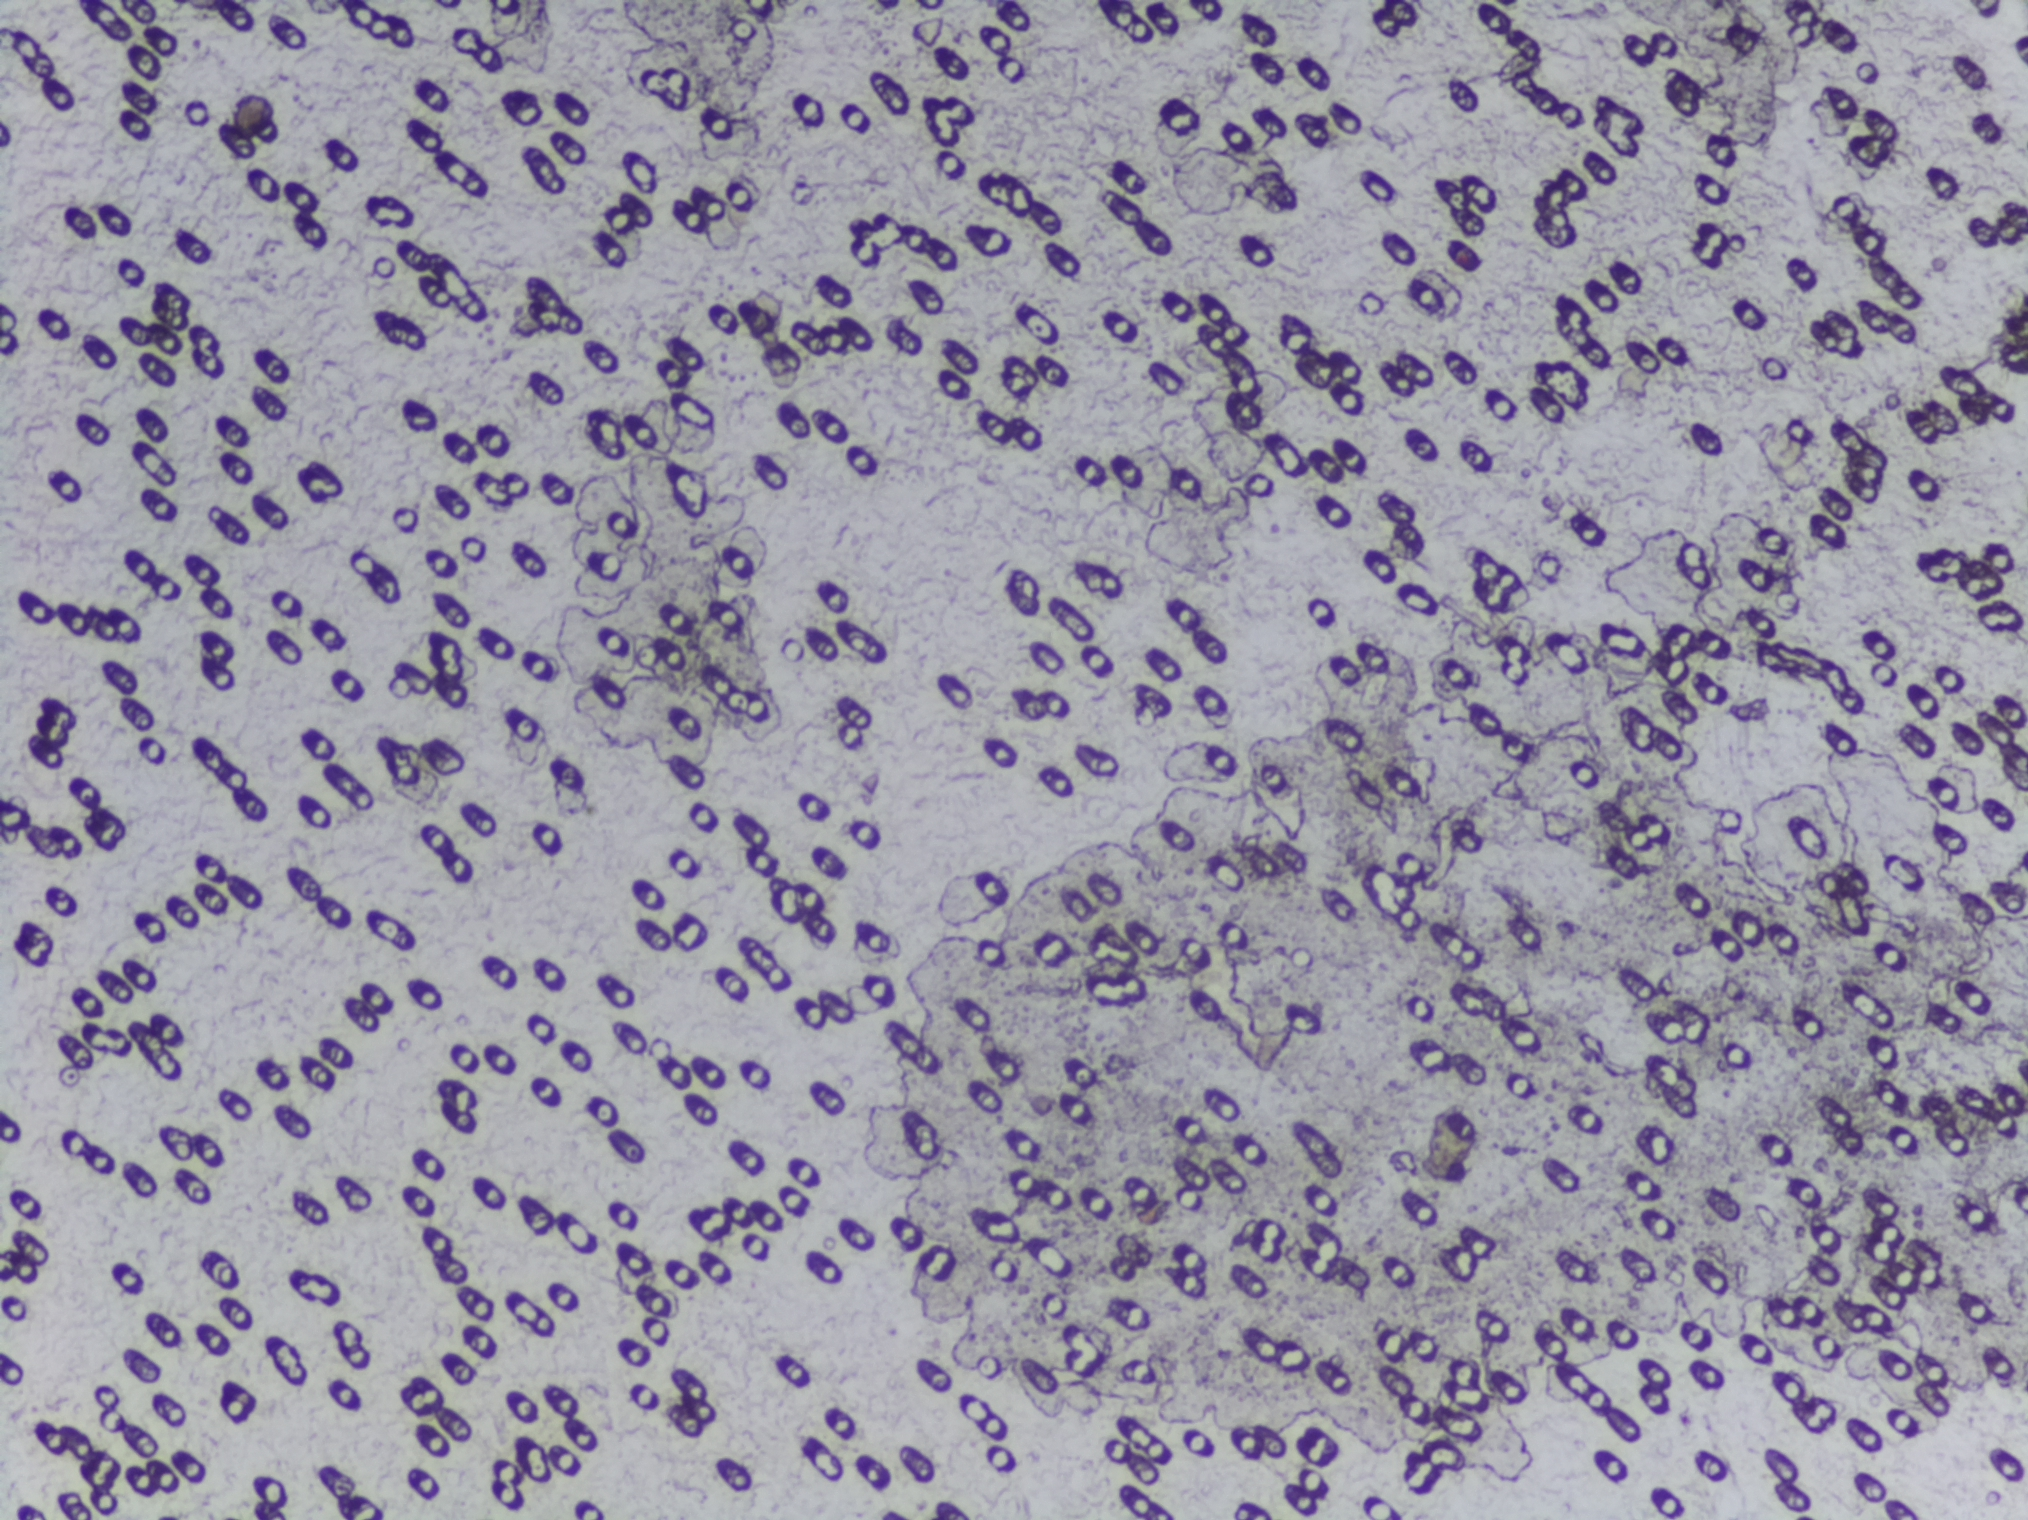
Microscope photograph (4× objective) of a membrane that a urine sample was filtered through.
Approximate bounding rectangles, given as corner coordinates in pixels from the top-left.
The expert annotation outlines no Schistosoma egg in this image.